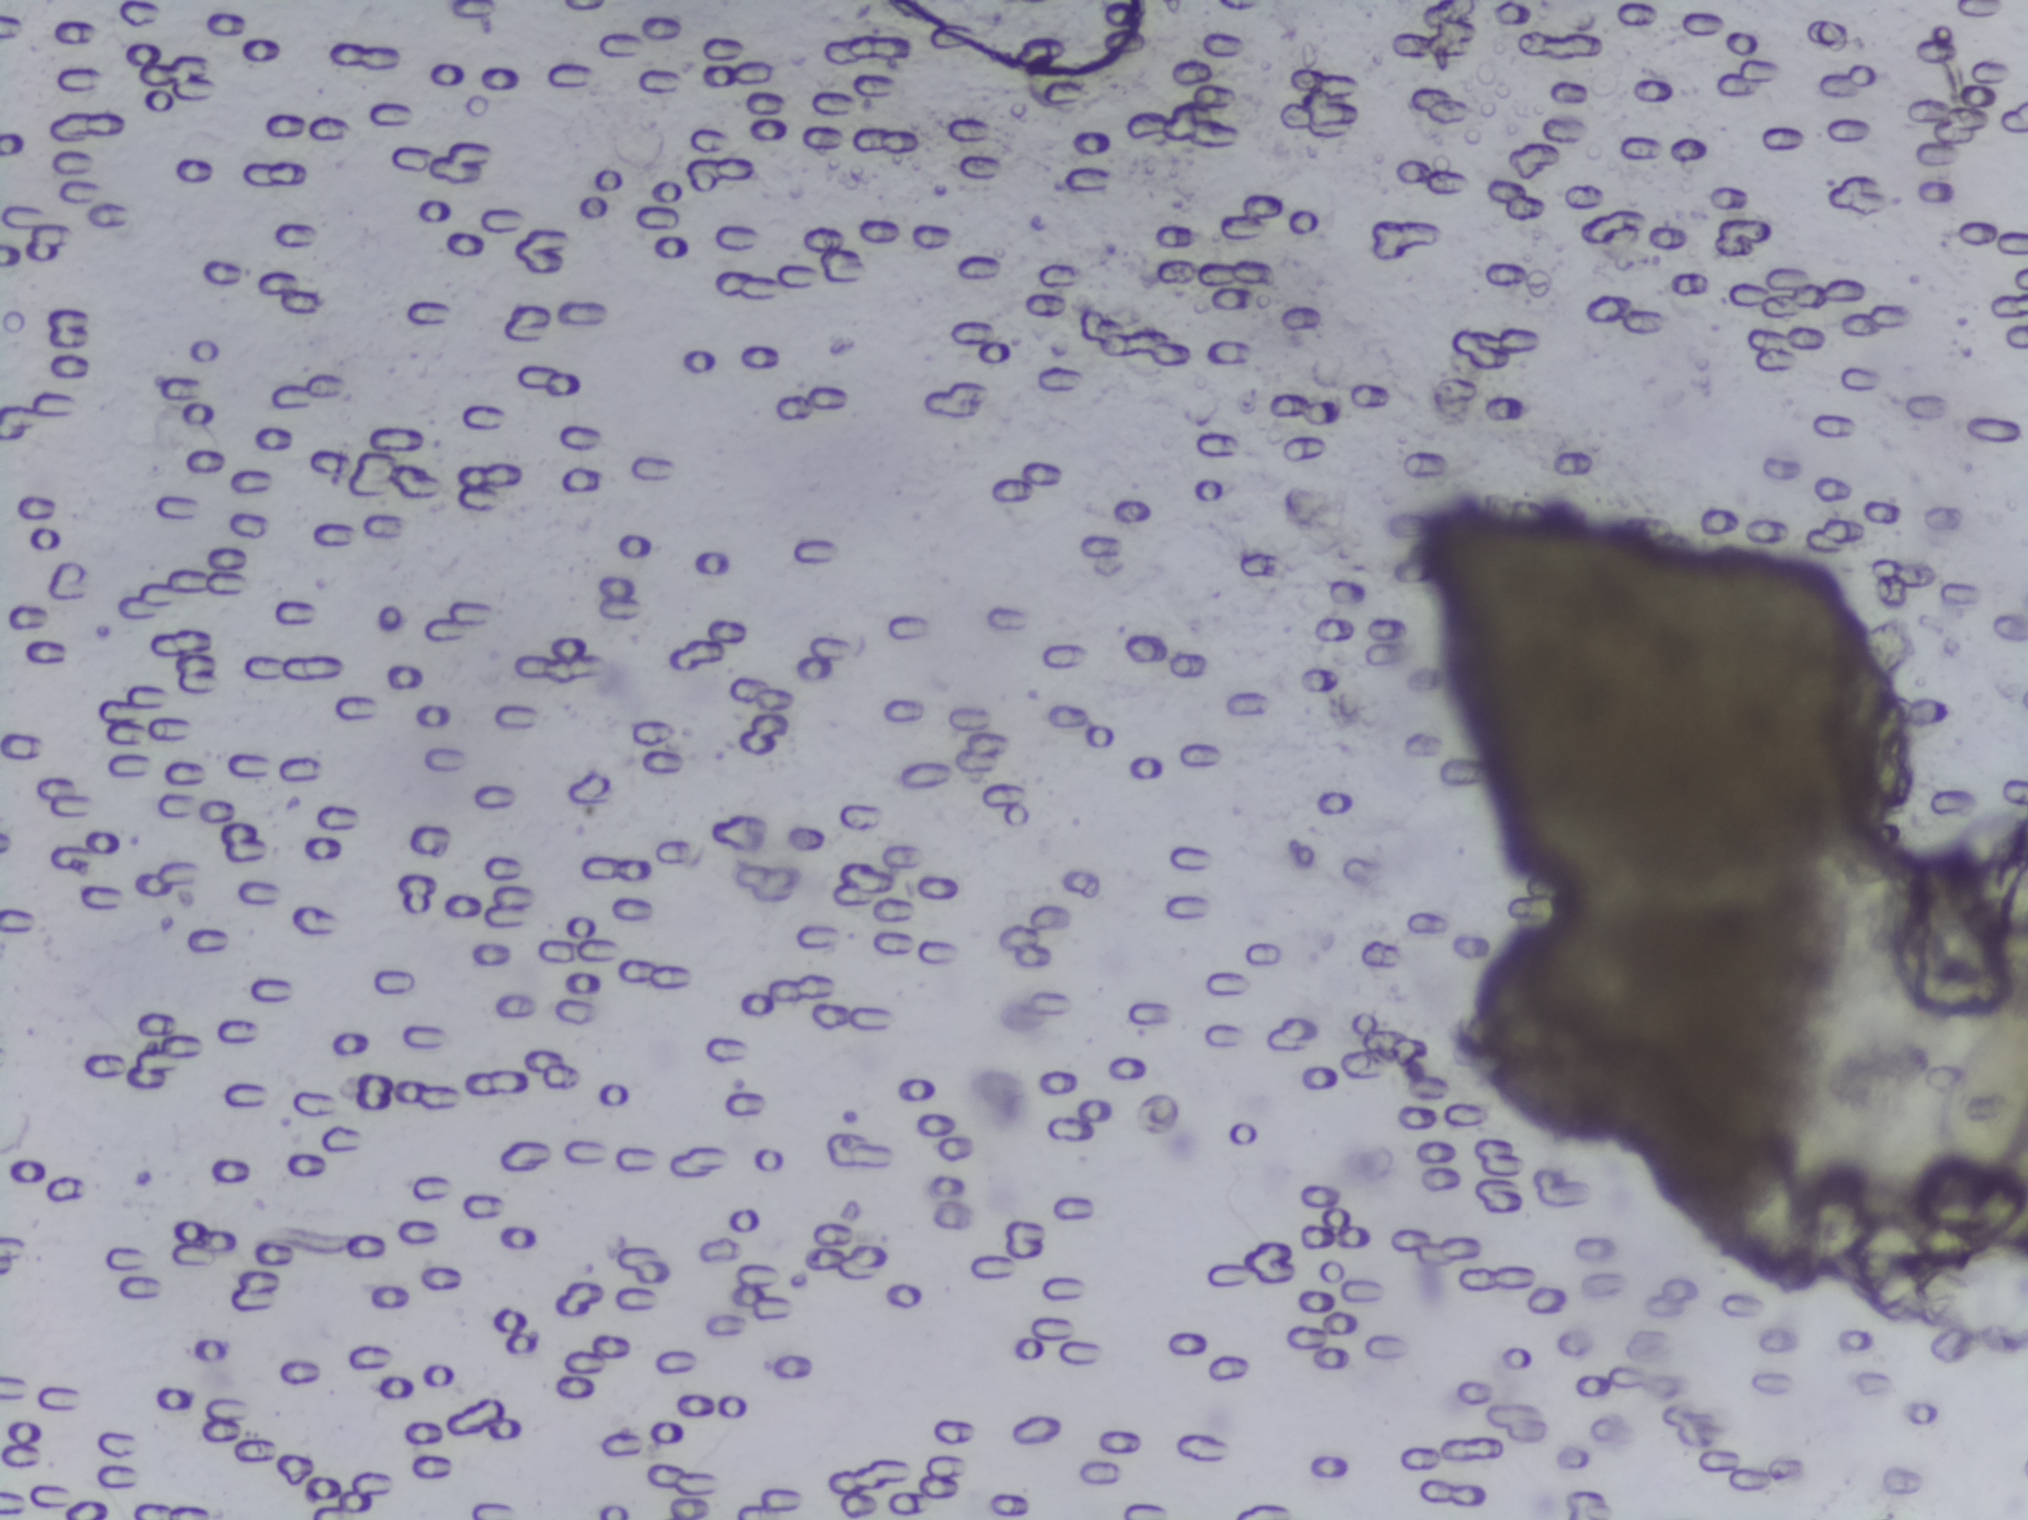
Photomicrograph of a urine filtration membrane, 4× objective.
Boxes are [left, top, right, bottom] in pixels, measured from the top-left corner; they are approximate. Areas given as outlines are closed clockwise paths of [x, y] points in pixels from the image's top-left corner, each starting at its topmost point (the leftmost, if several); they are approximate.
No Schistosoma egg is outlined in this image's expert annotation.